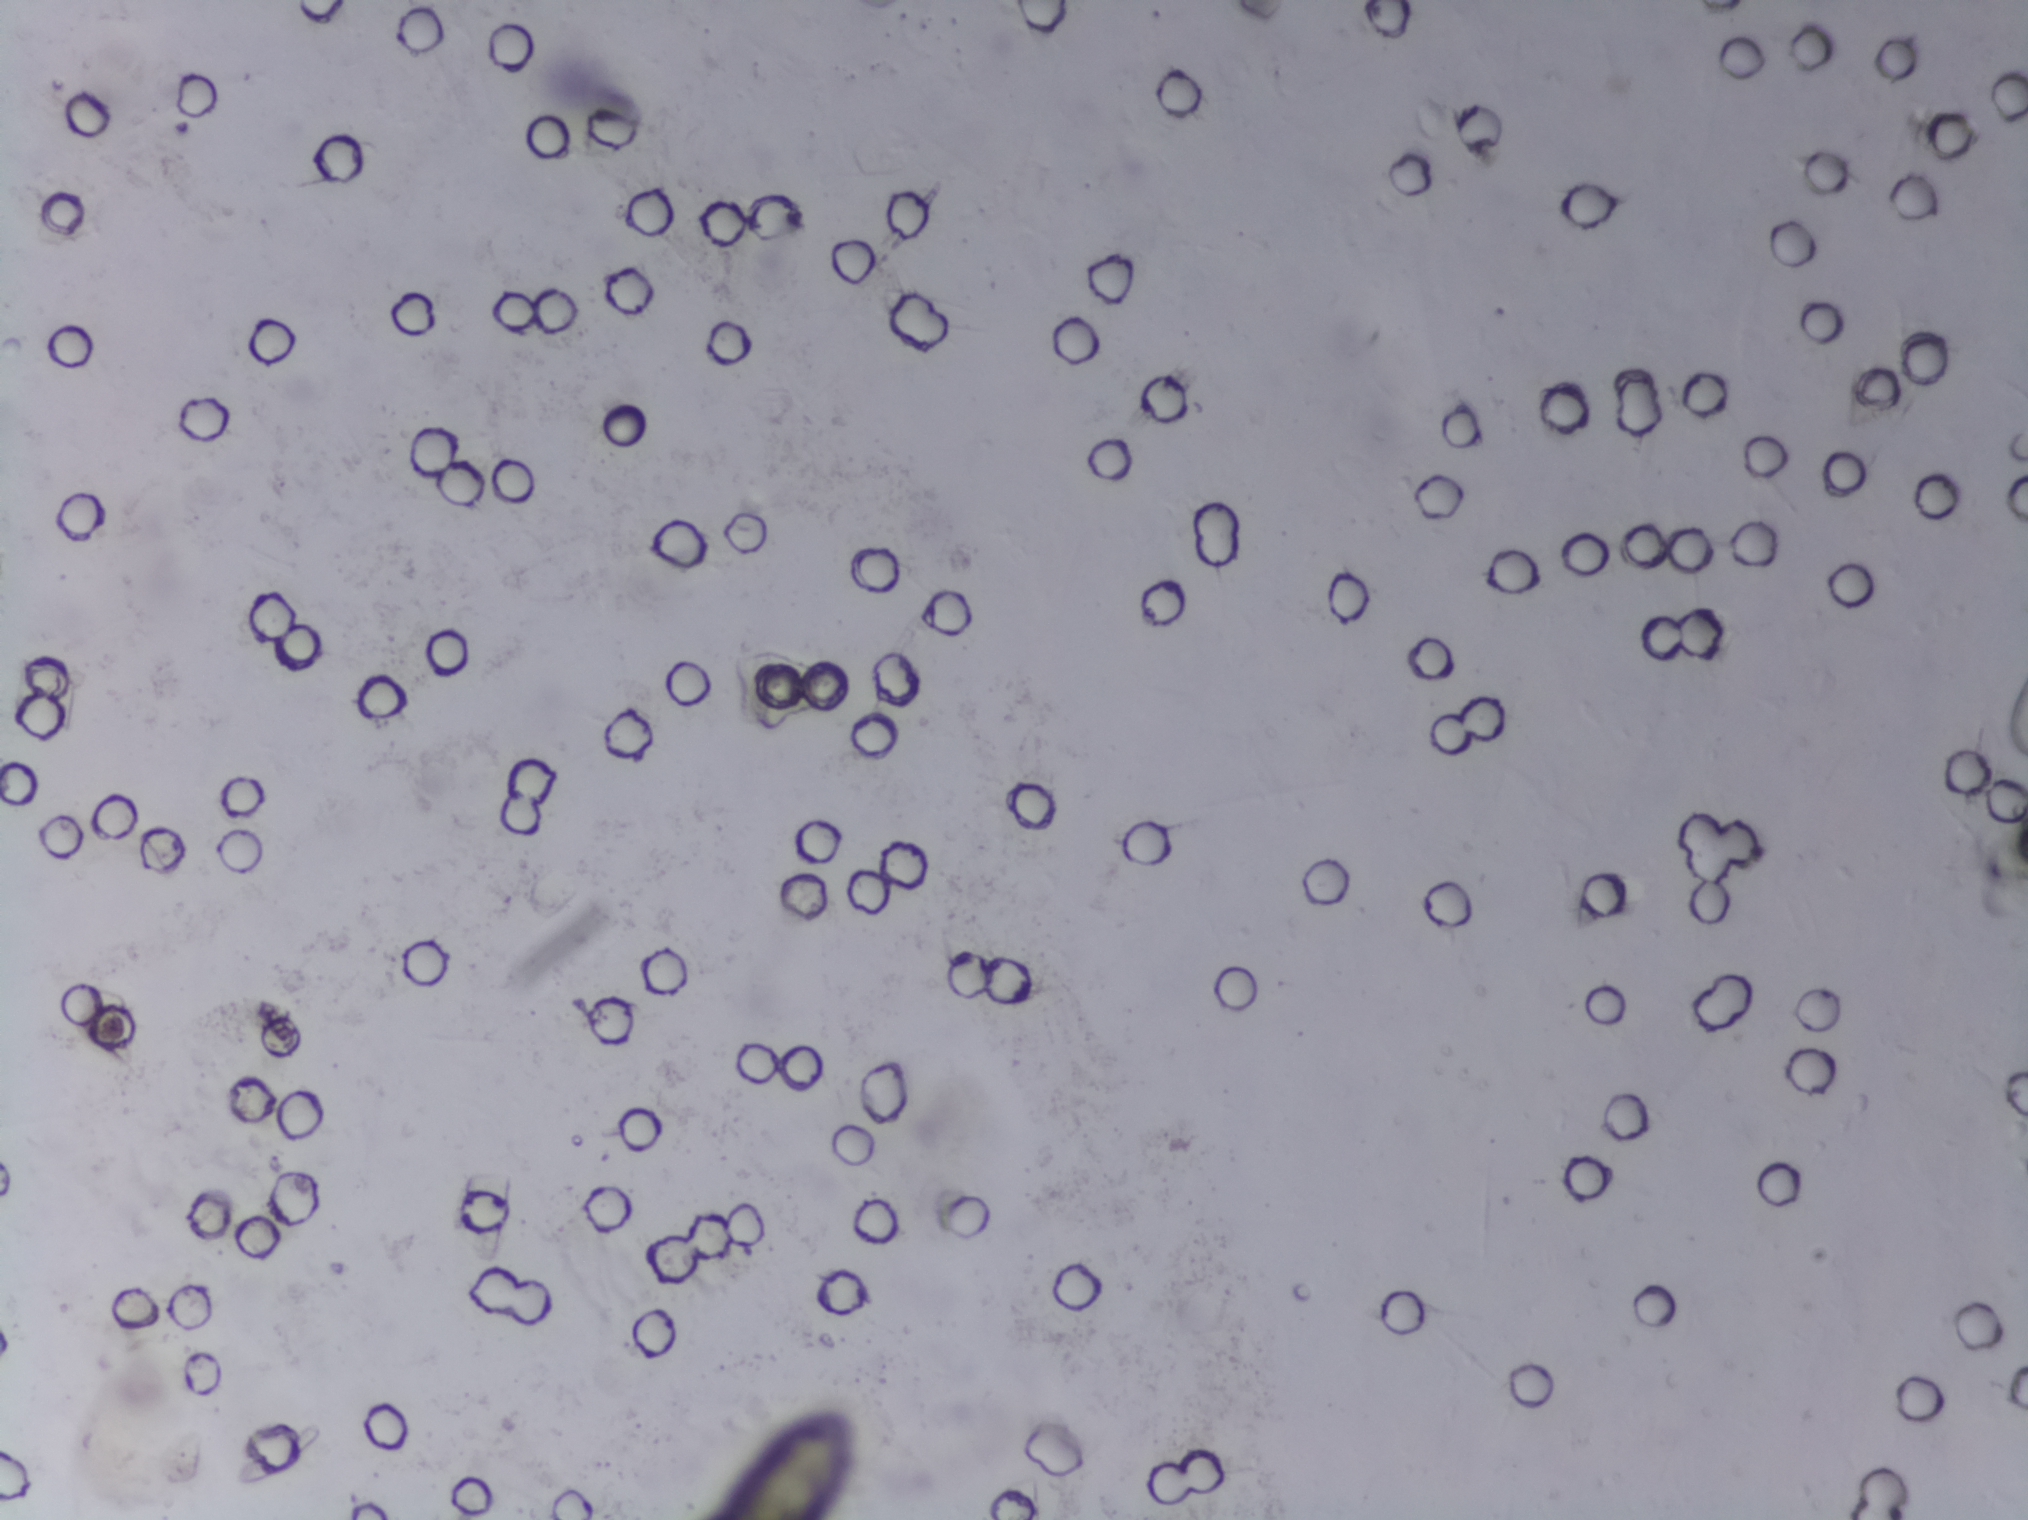
Urine filtration membrane under a 4× objective, photographed by an automated digital microscope.
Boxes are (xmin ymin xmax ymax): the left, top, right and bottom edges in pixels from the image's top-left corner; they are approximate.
Areas outlined as Schistosoma eggs: (xmin=714 ymin=1412 xmax=852 ymax=1519) (reaching the bottom edge of the frame). About 0.3% of the image's pixels are marked (the marked pixels themselves, not the box around them). An outlined area can hold more than one egg.